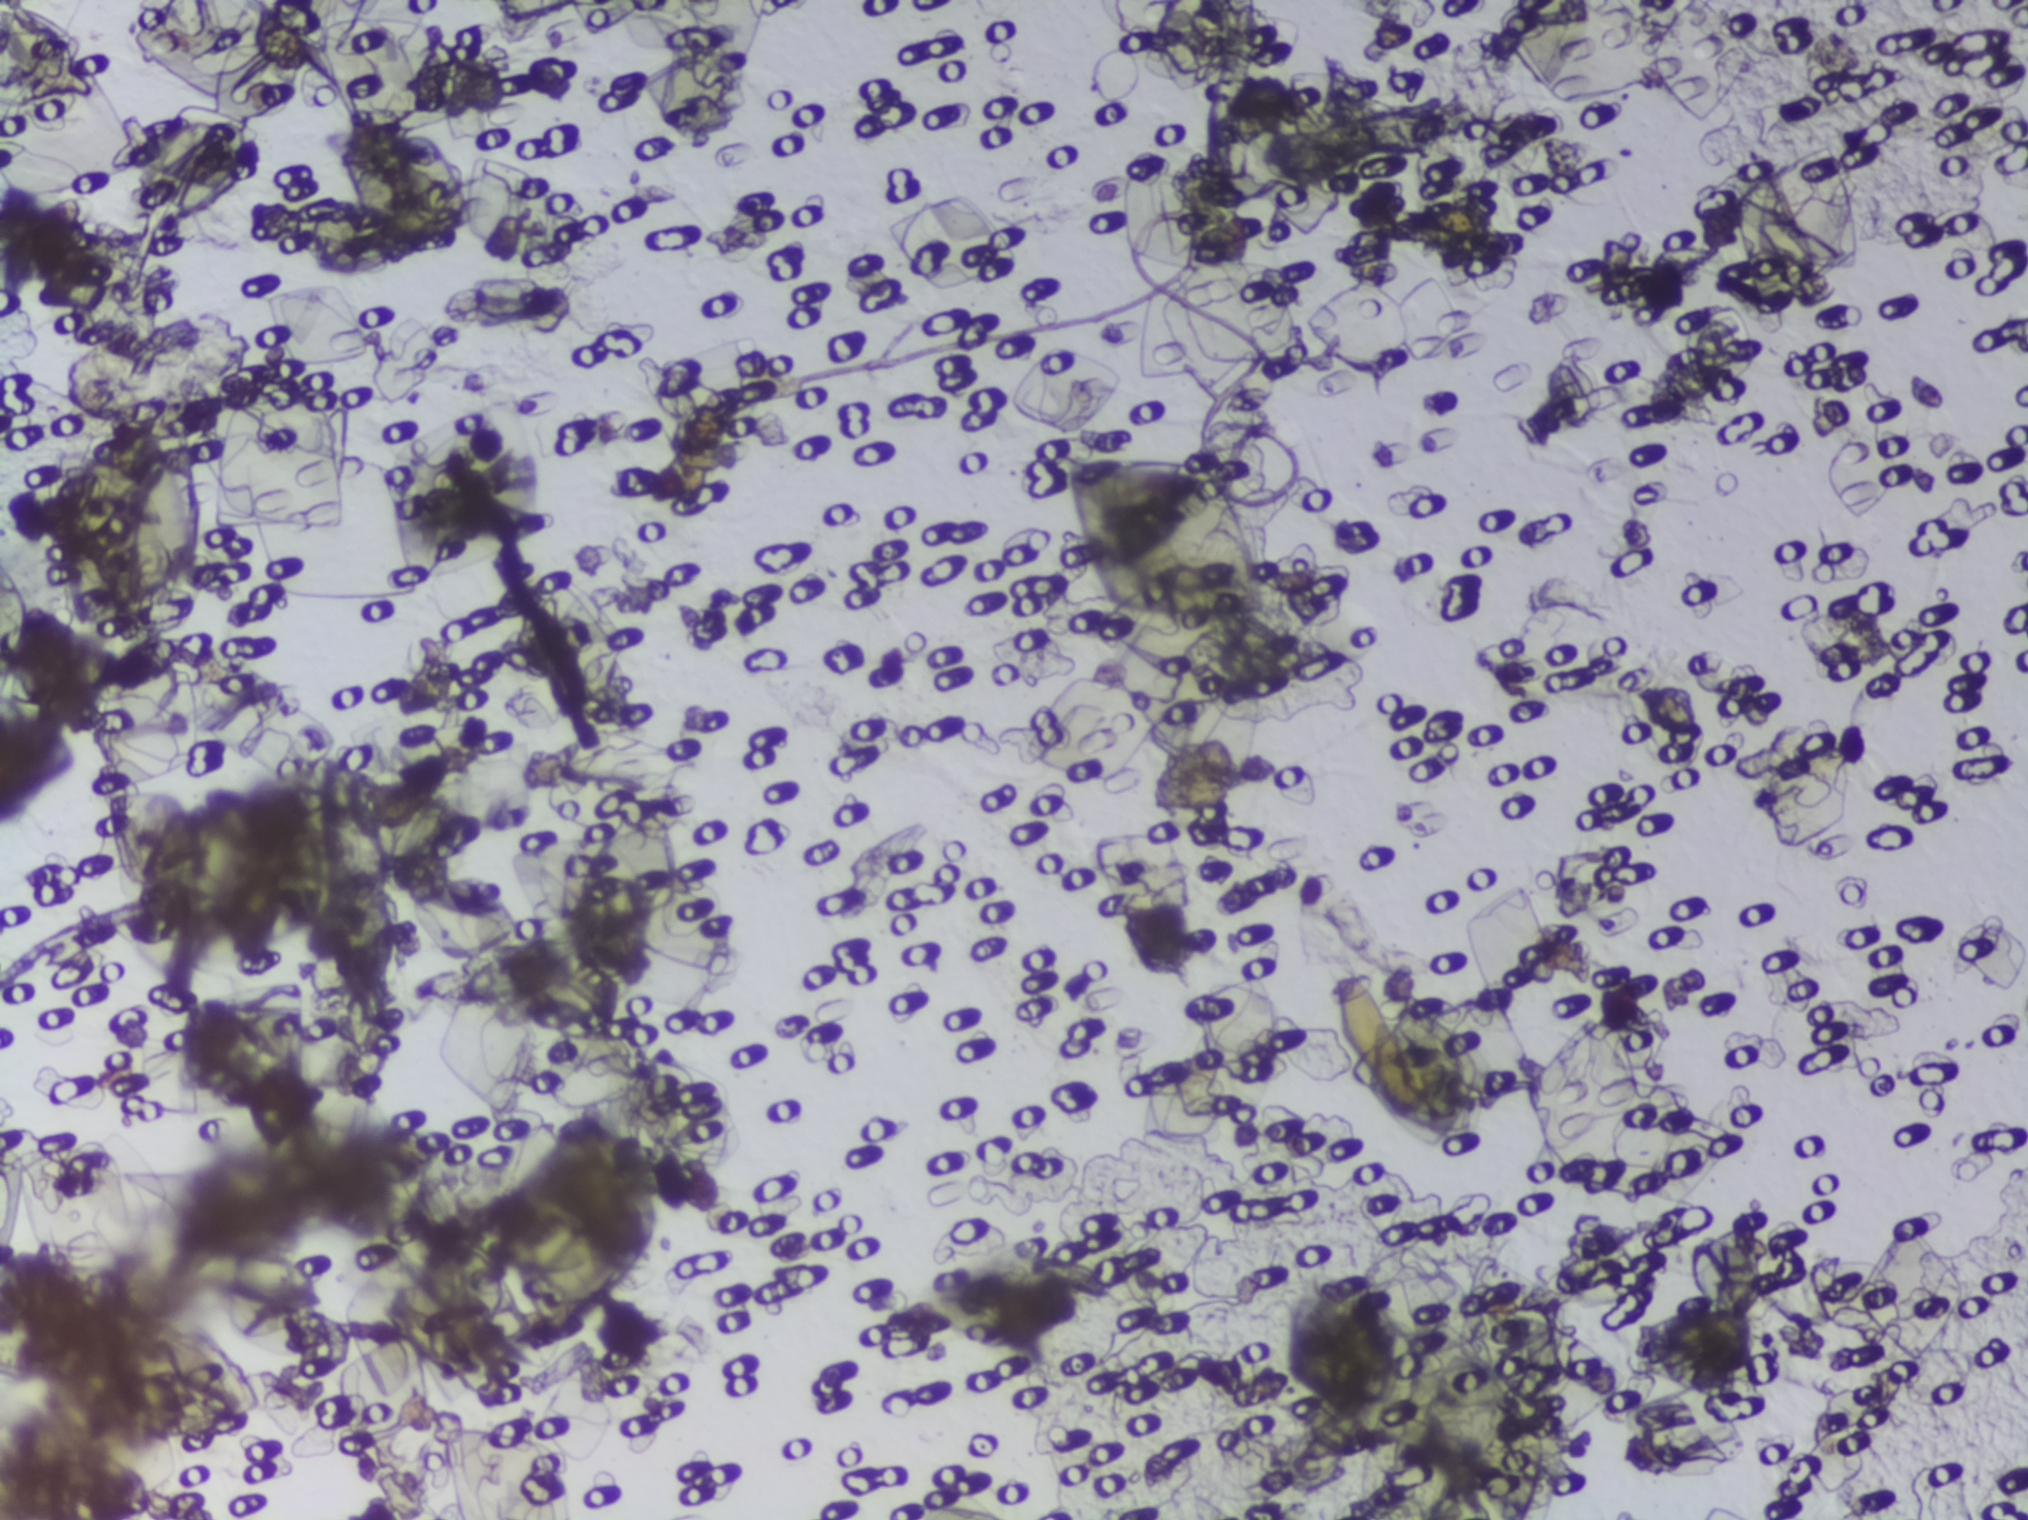
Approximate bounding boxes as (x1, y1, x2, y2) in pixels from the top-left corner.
Three areas of this image are outlined as Schistosoma eggs, from left to right: (0, 7, 100, 109) (reaching the left edge of the frame); (48, 398, 214, 629); (253, 203, 418, 276). Marked pixels, not the boxes around them: about 1.4% of the image. Eggs that touch can end up inside the same outlined area. A marked egg may occasionally be S. mansoni rather than S. haematobium.
Photograph from an automated digital microscope: urine filter membrane, 4× objective. Field of view: about 1.5 mm wide and 1.1 mm high.